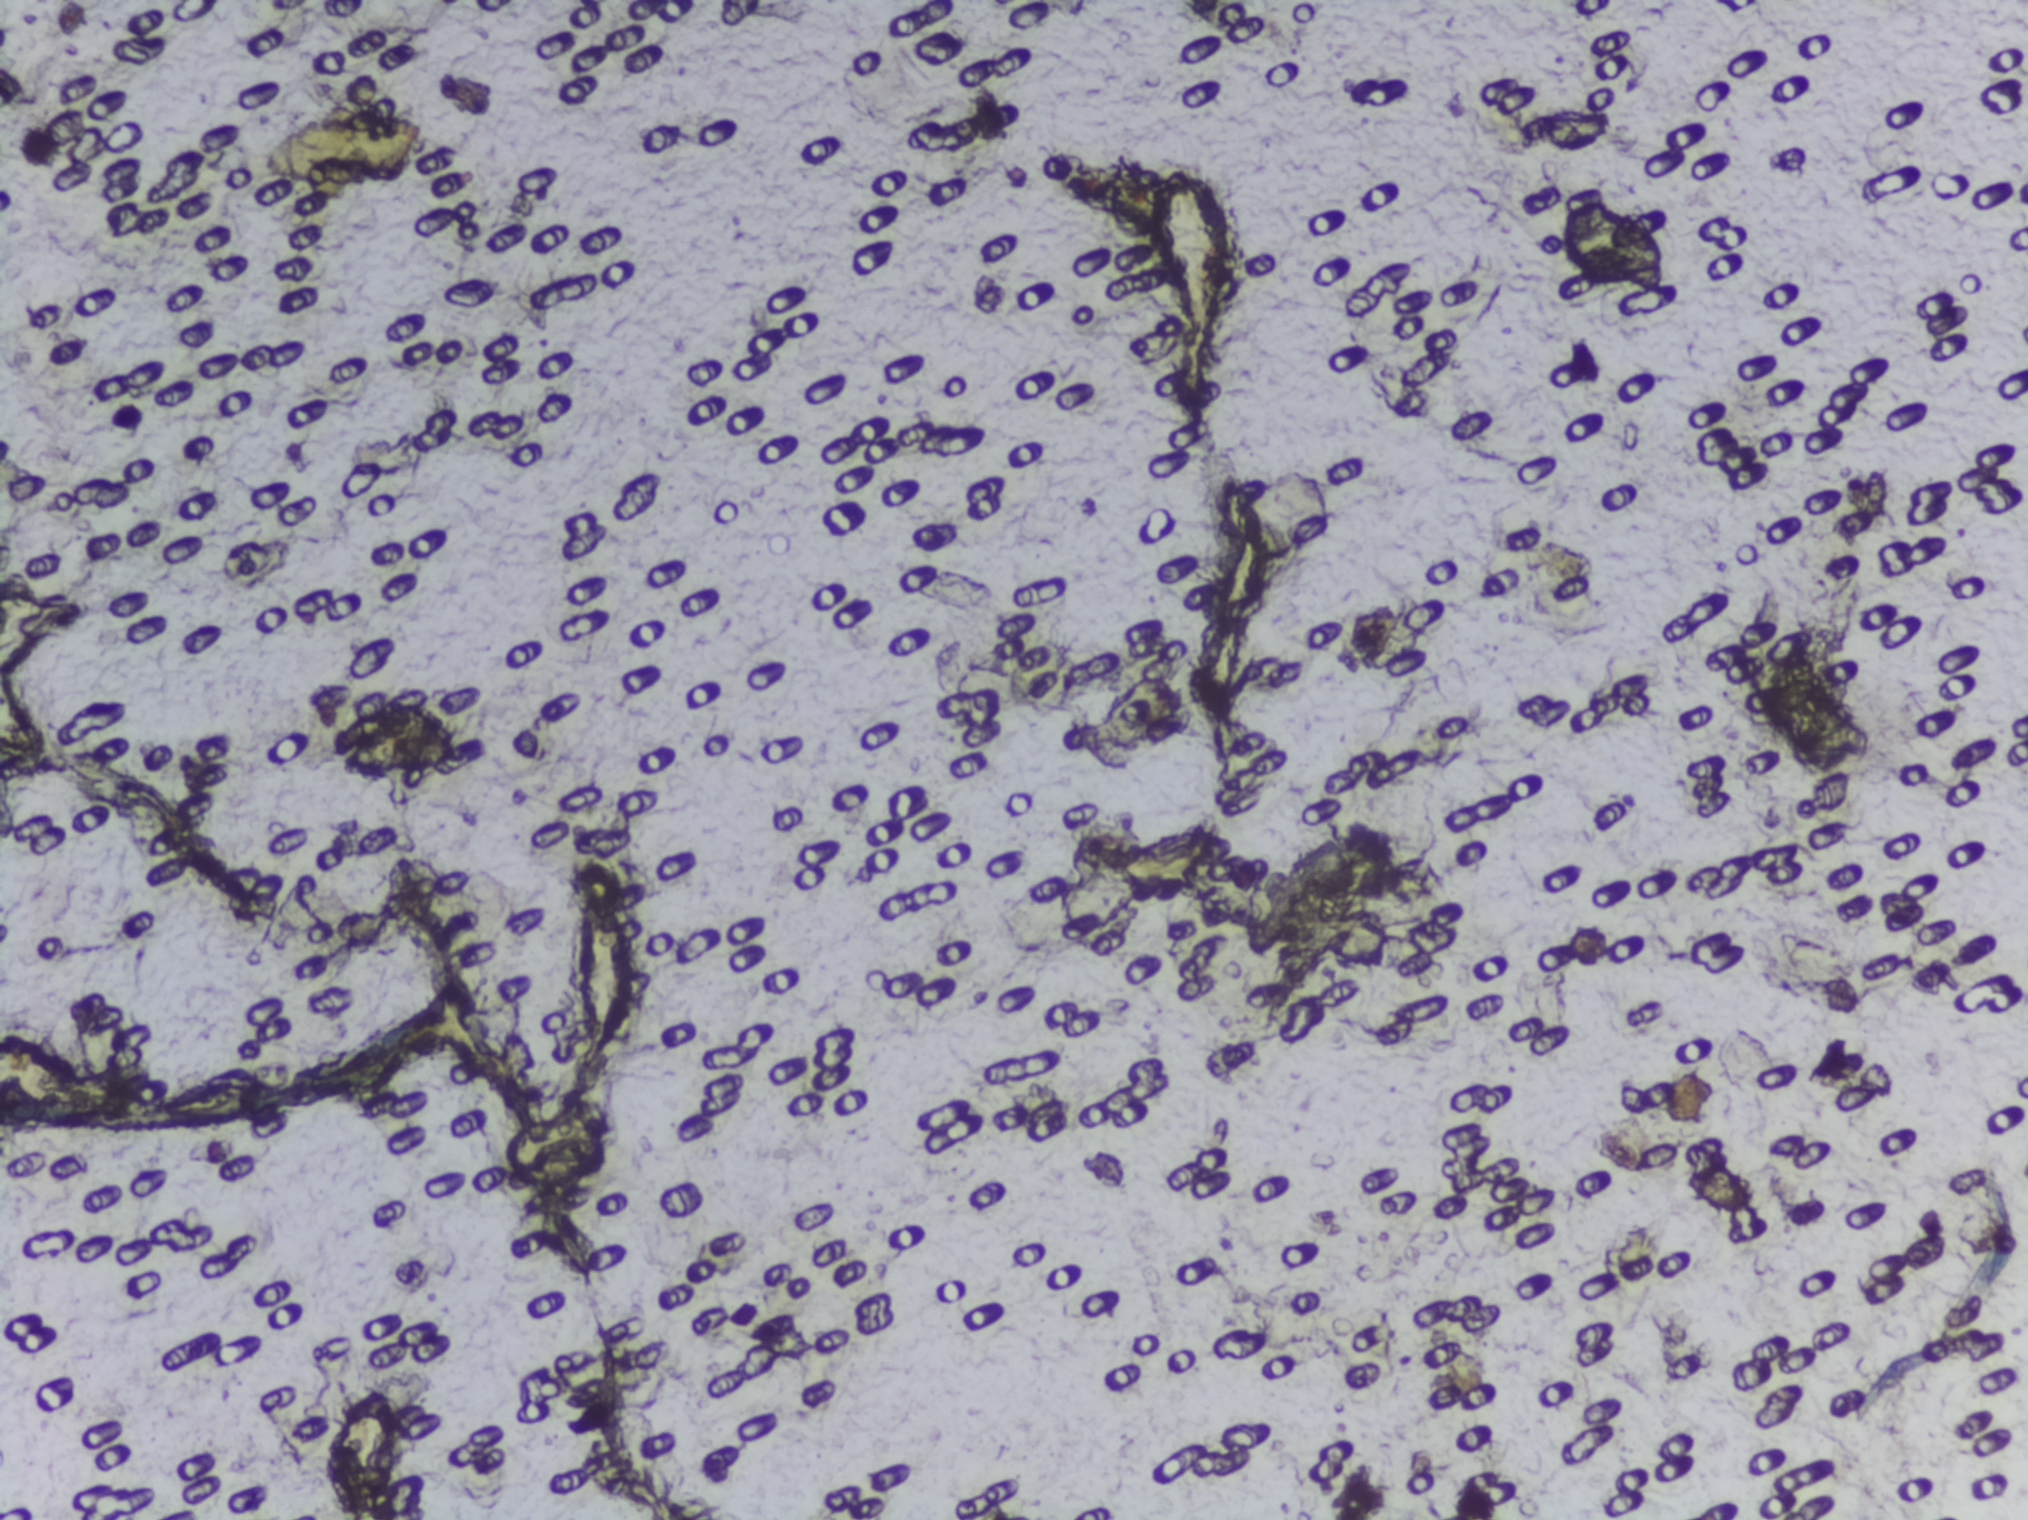
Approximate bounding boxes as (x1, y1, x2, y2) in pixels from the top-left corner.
Schistosoma eggs, outlined areas: (259, 111, 424, 189). An outlined area can hold more than one egg.
One field of view of a urine filter membrane, 4× objective, 2028 × 1520 pixels.